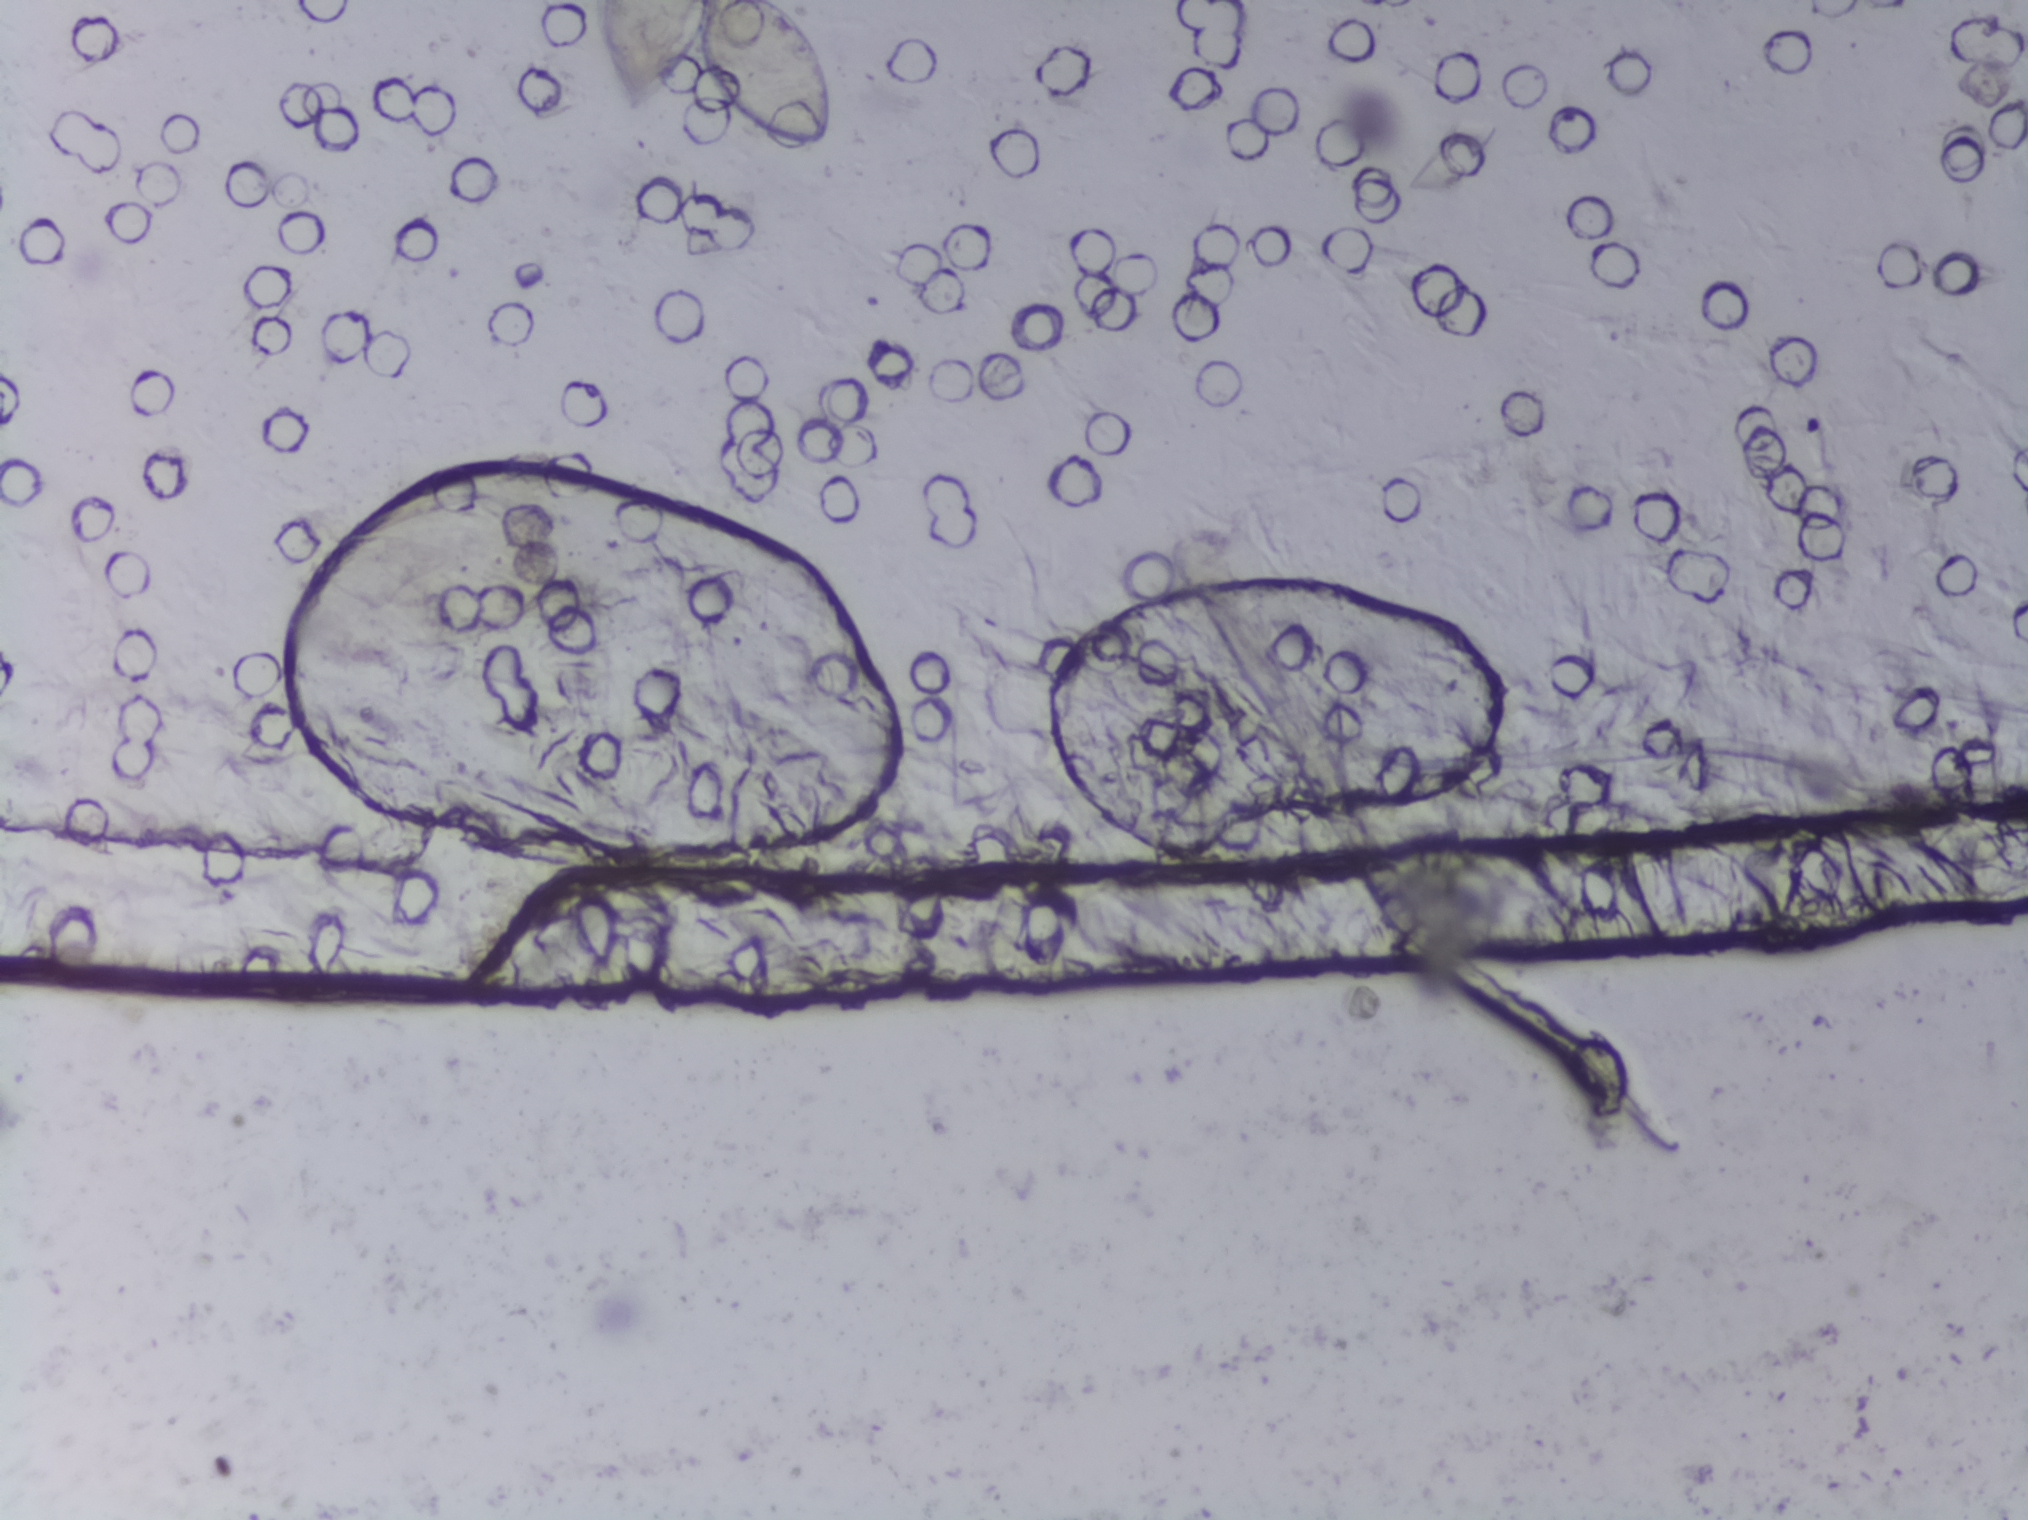
Urine filter membrane photographed through a 4× microscope objective.
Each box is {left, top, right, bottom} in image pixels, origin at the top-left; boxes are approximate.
Schistosoma eggs are outlined in one area of this image: {587, 0, 837, 155} (reaching the top edge of the frame). Eggs that touch can end up inside the same outlined area.